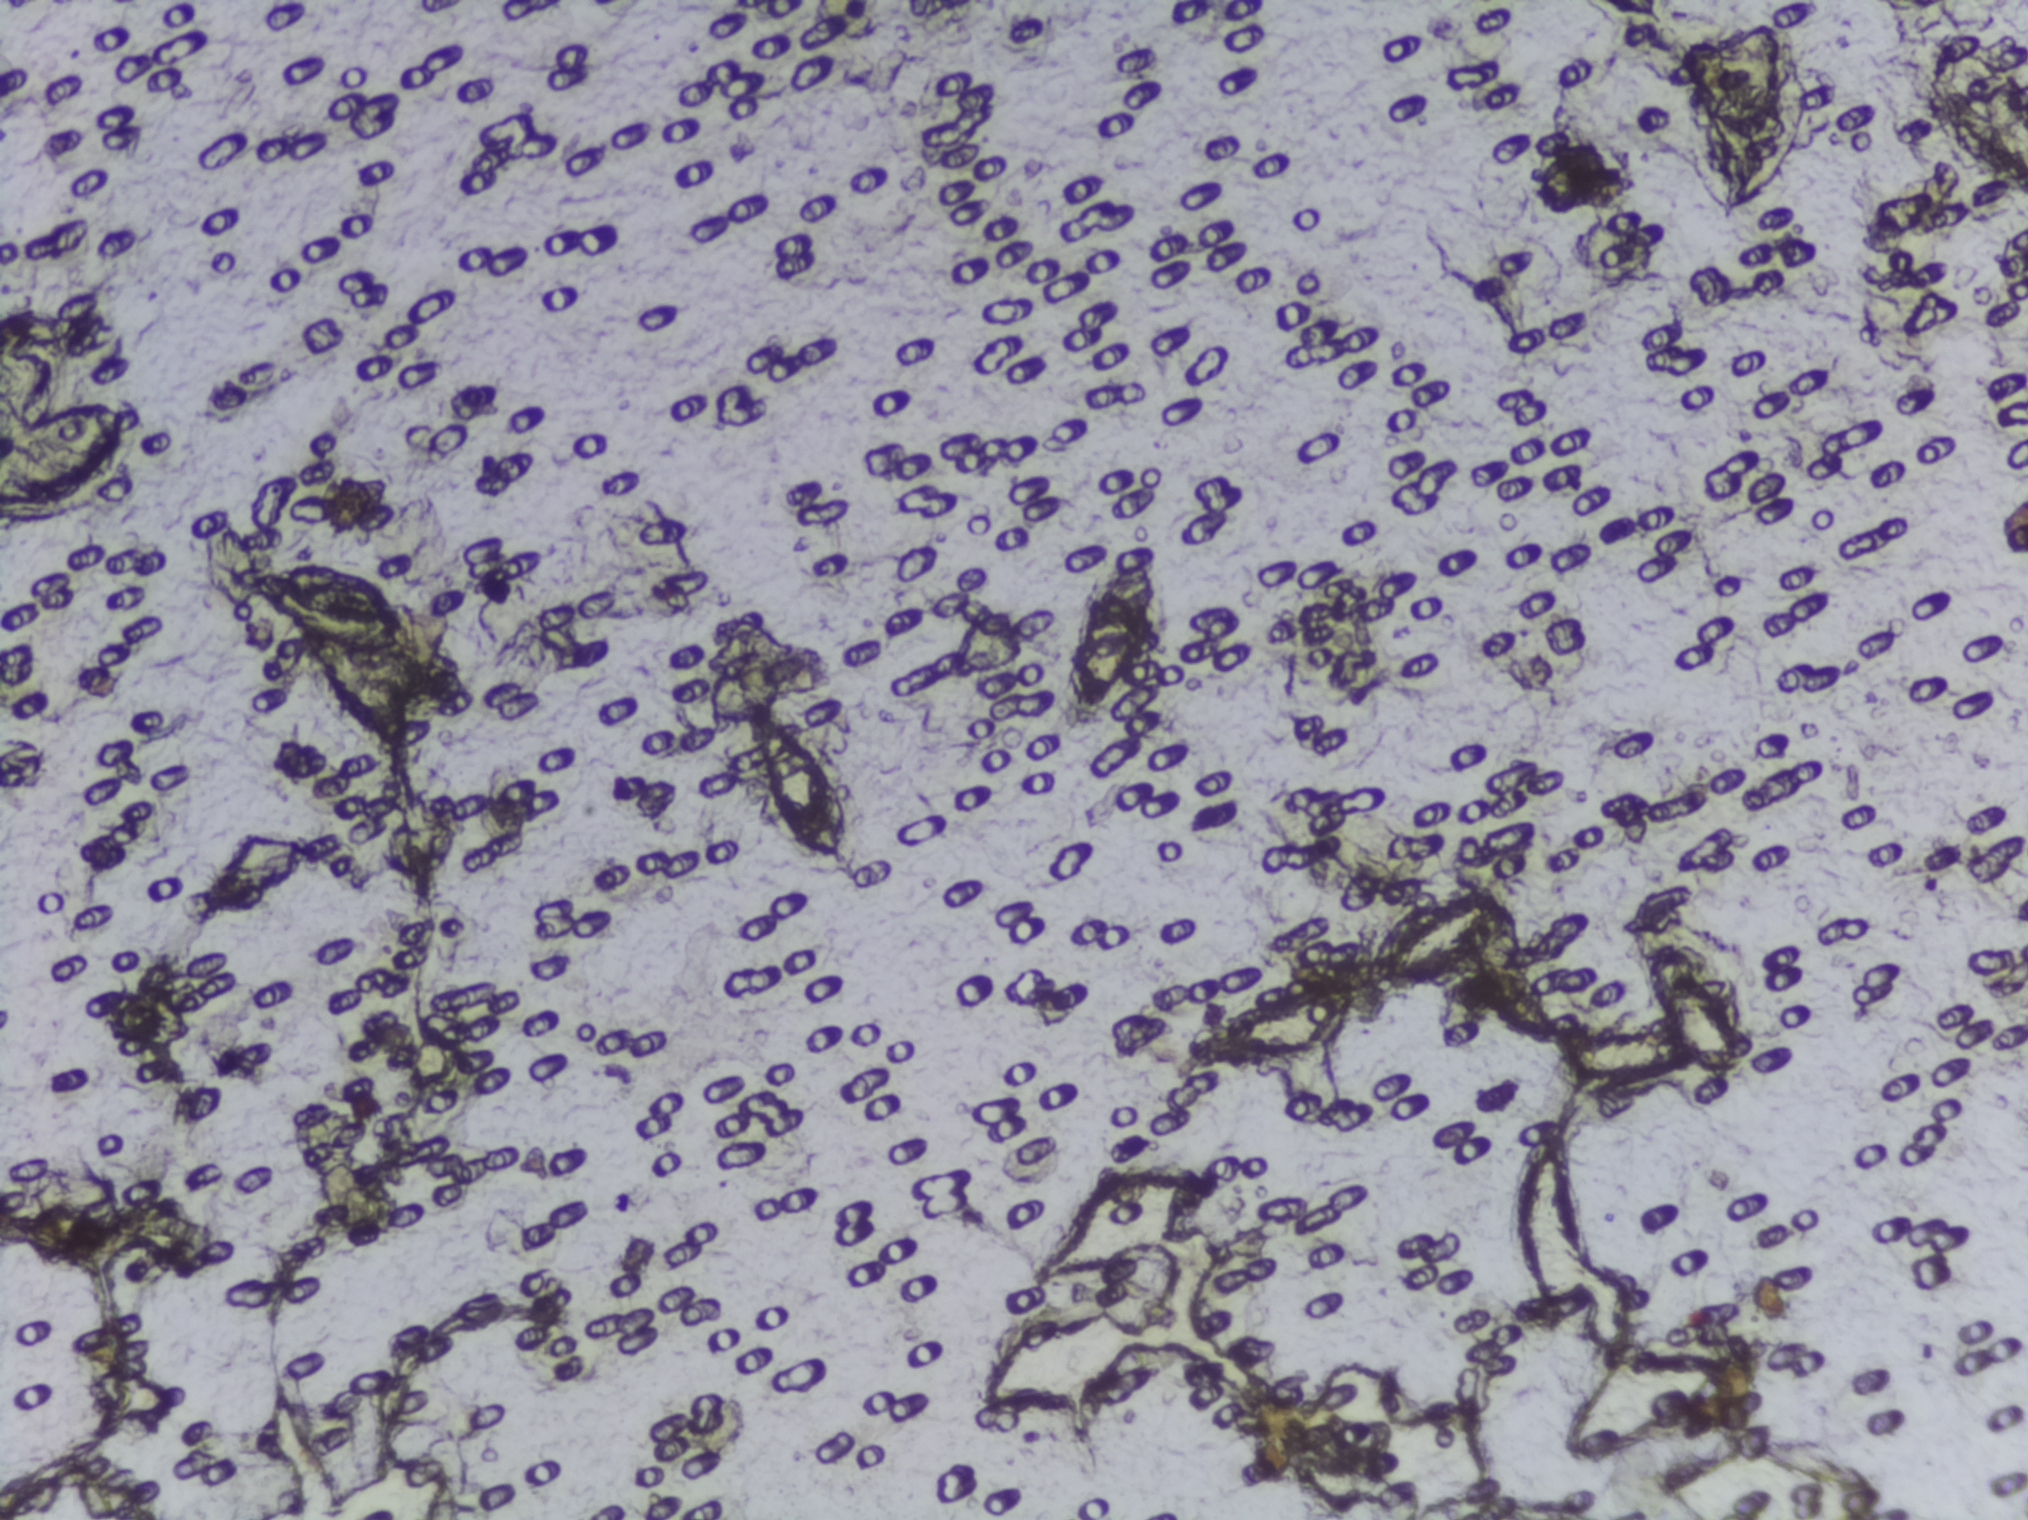
Photomicrograph of a urine filtration membrane, 4× objective. The image covers about 1.5 × 1.1 mm of the membrane.
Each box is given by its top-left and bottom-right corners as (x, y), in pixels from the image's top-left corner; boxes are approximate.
Schistosoma eggs, outlined areas: top-left (0, 387), bottom-right (163, 543) (reaching the left edge of the frame). Eggs that touch can end up inside the same outlined area.